Microscope photograph (4× objective) of a membrane that a urine sample was filtered through. Field of view: about 1.5 mm wide and 1.1 mm high.
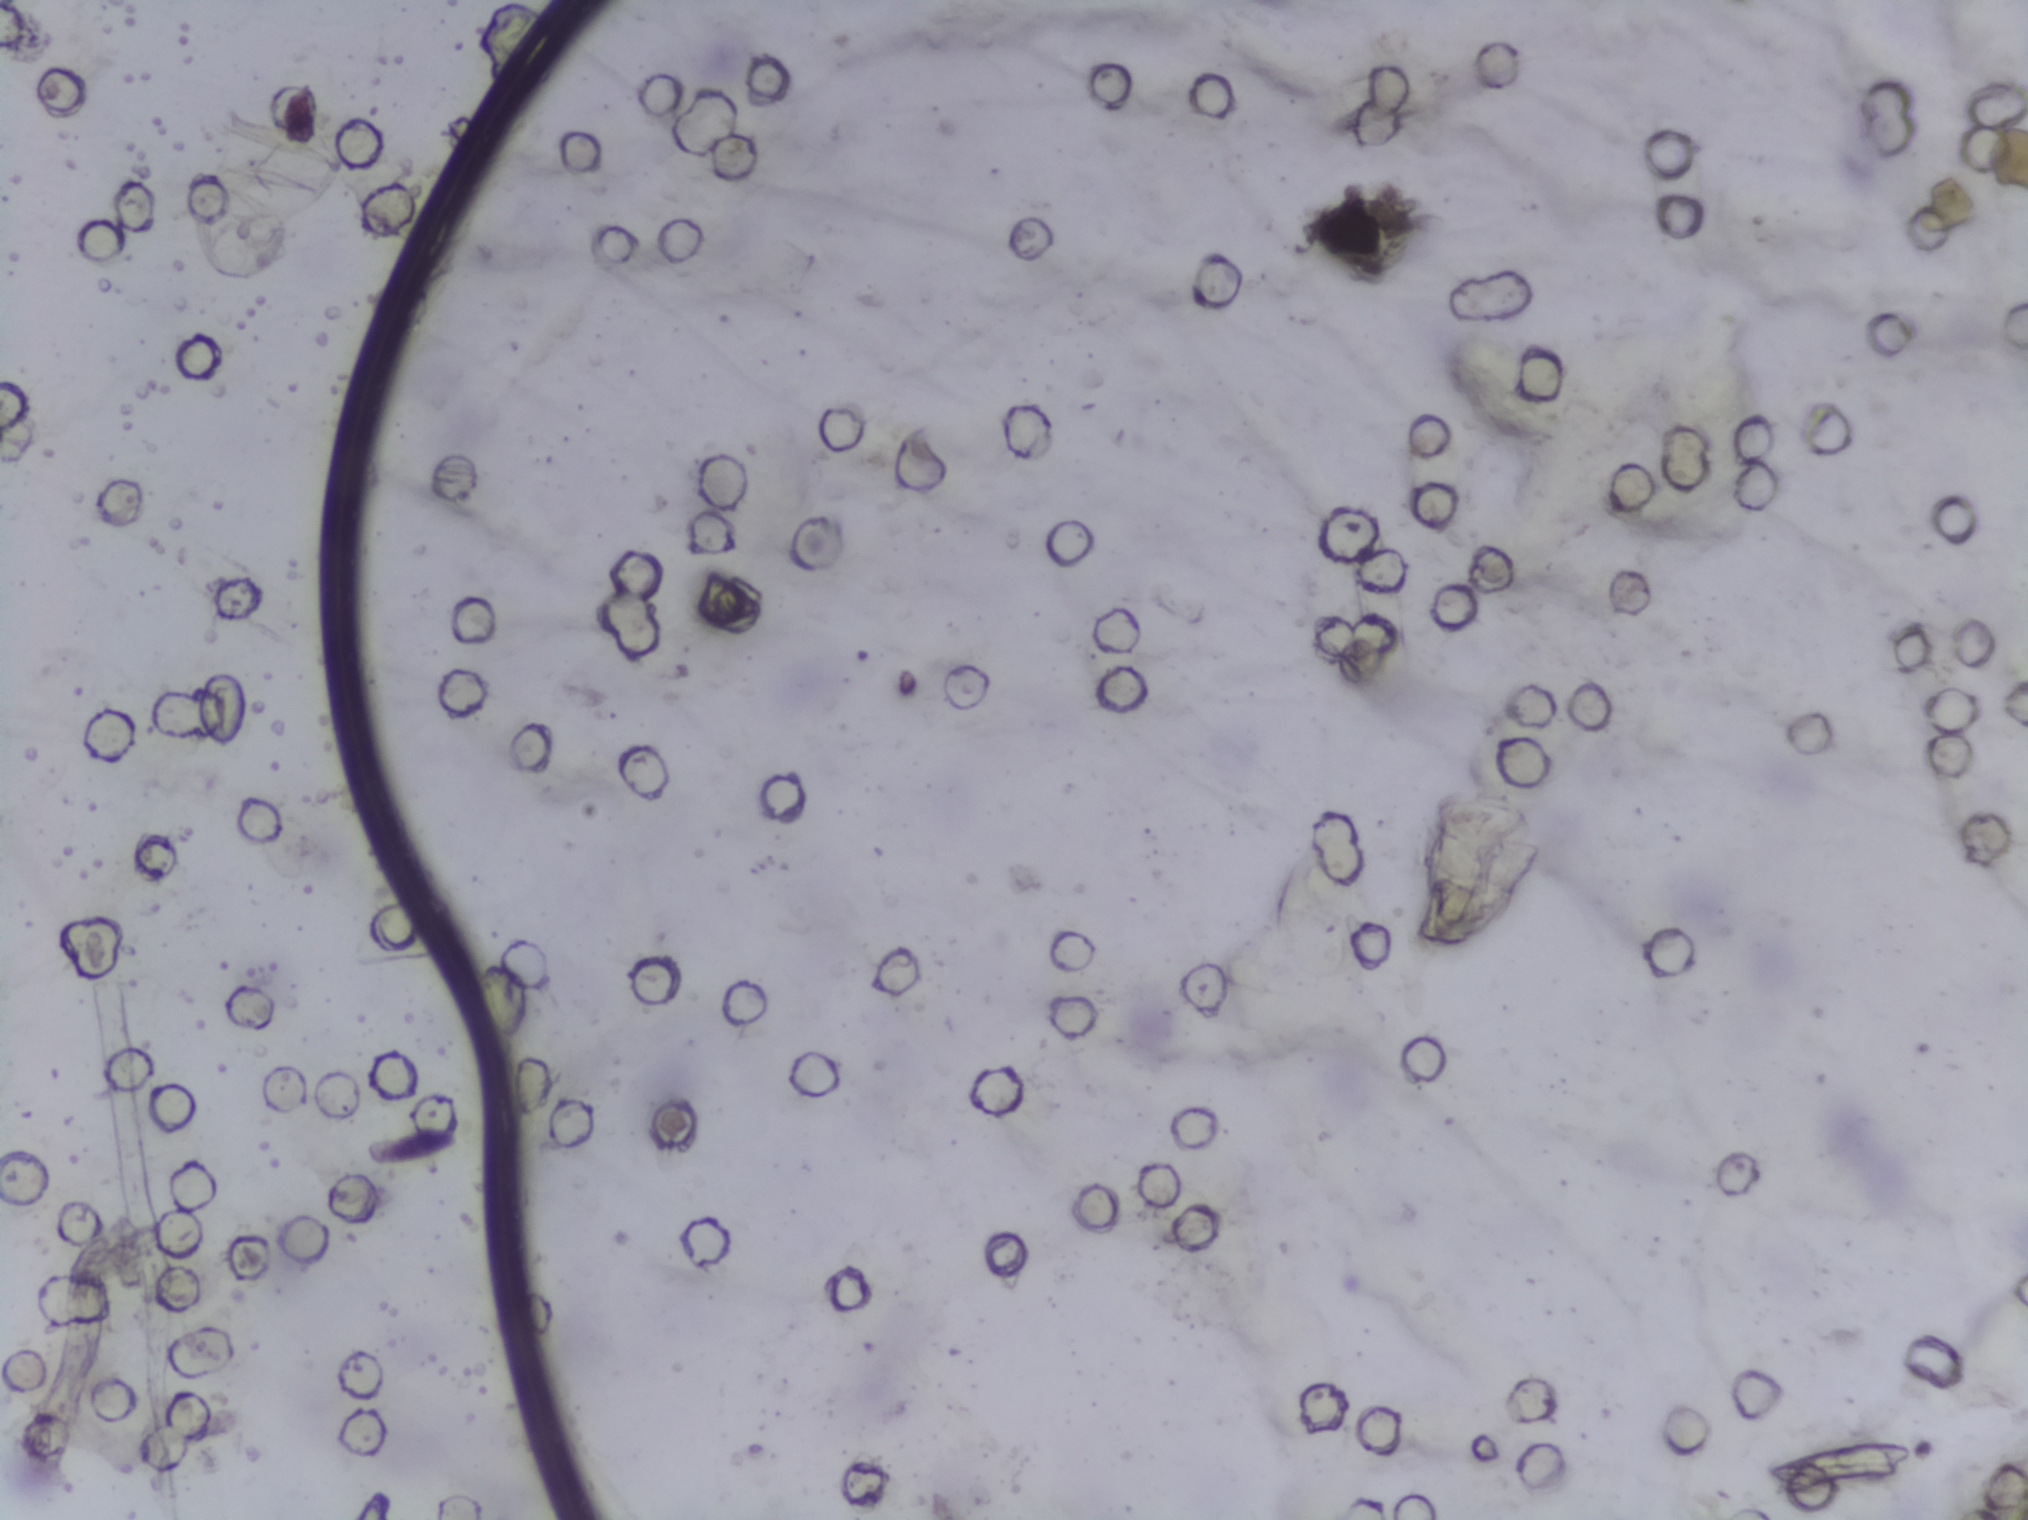
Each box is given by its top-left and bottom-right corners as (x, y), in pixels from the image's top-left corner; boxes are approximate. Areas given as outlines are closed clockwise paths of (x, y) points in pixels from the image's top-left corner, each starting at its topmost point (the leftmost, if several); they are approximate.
The expert annotation outlines no Schistosoma egg in this image.